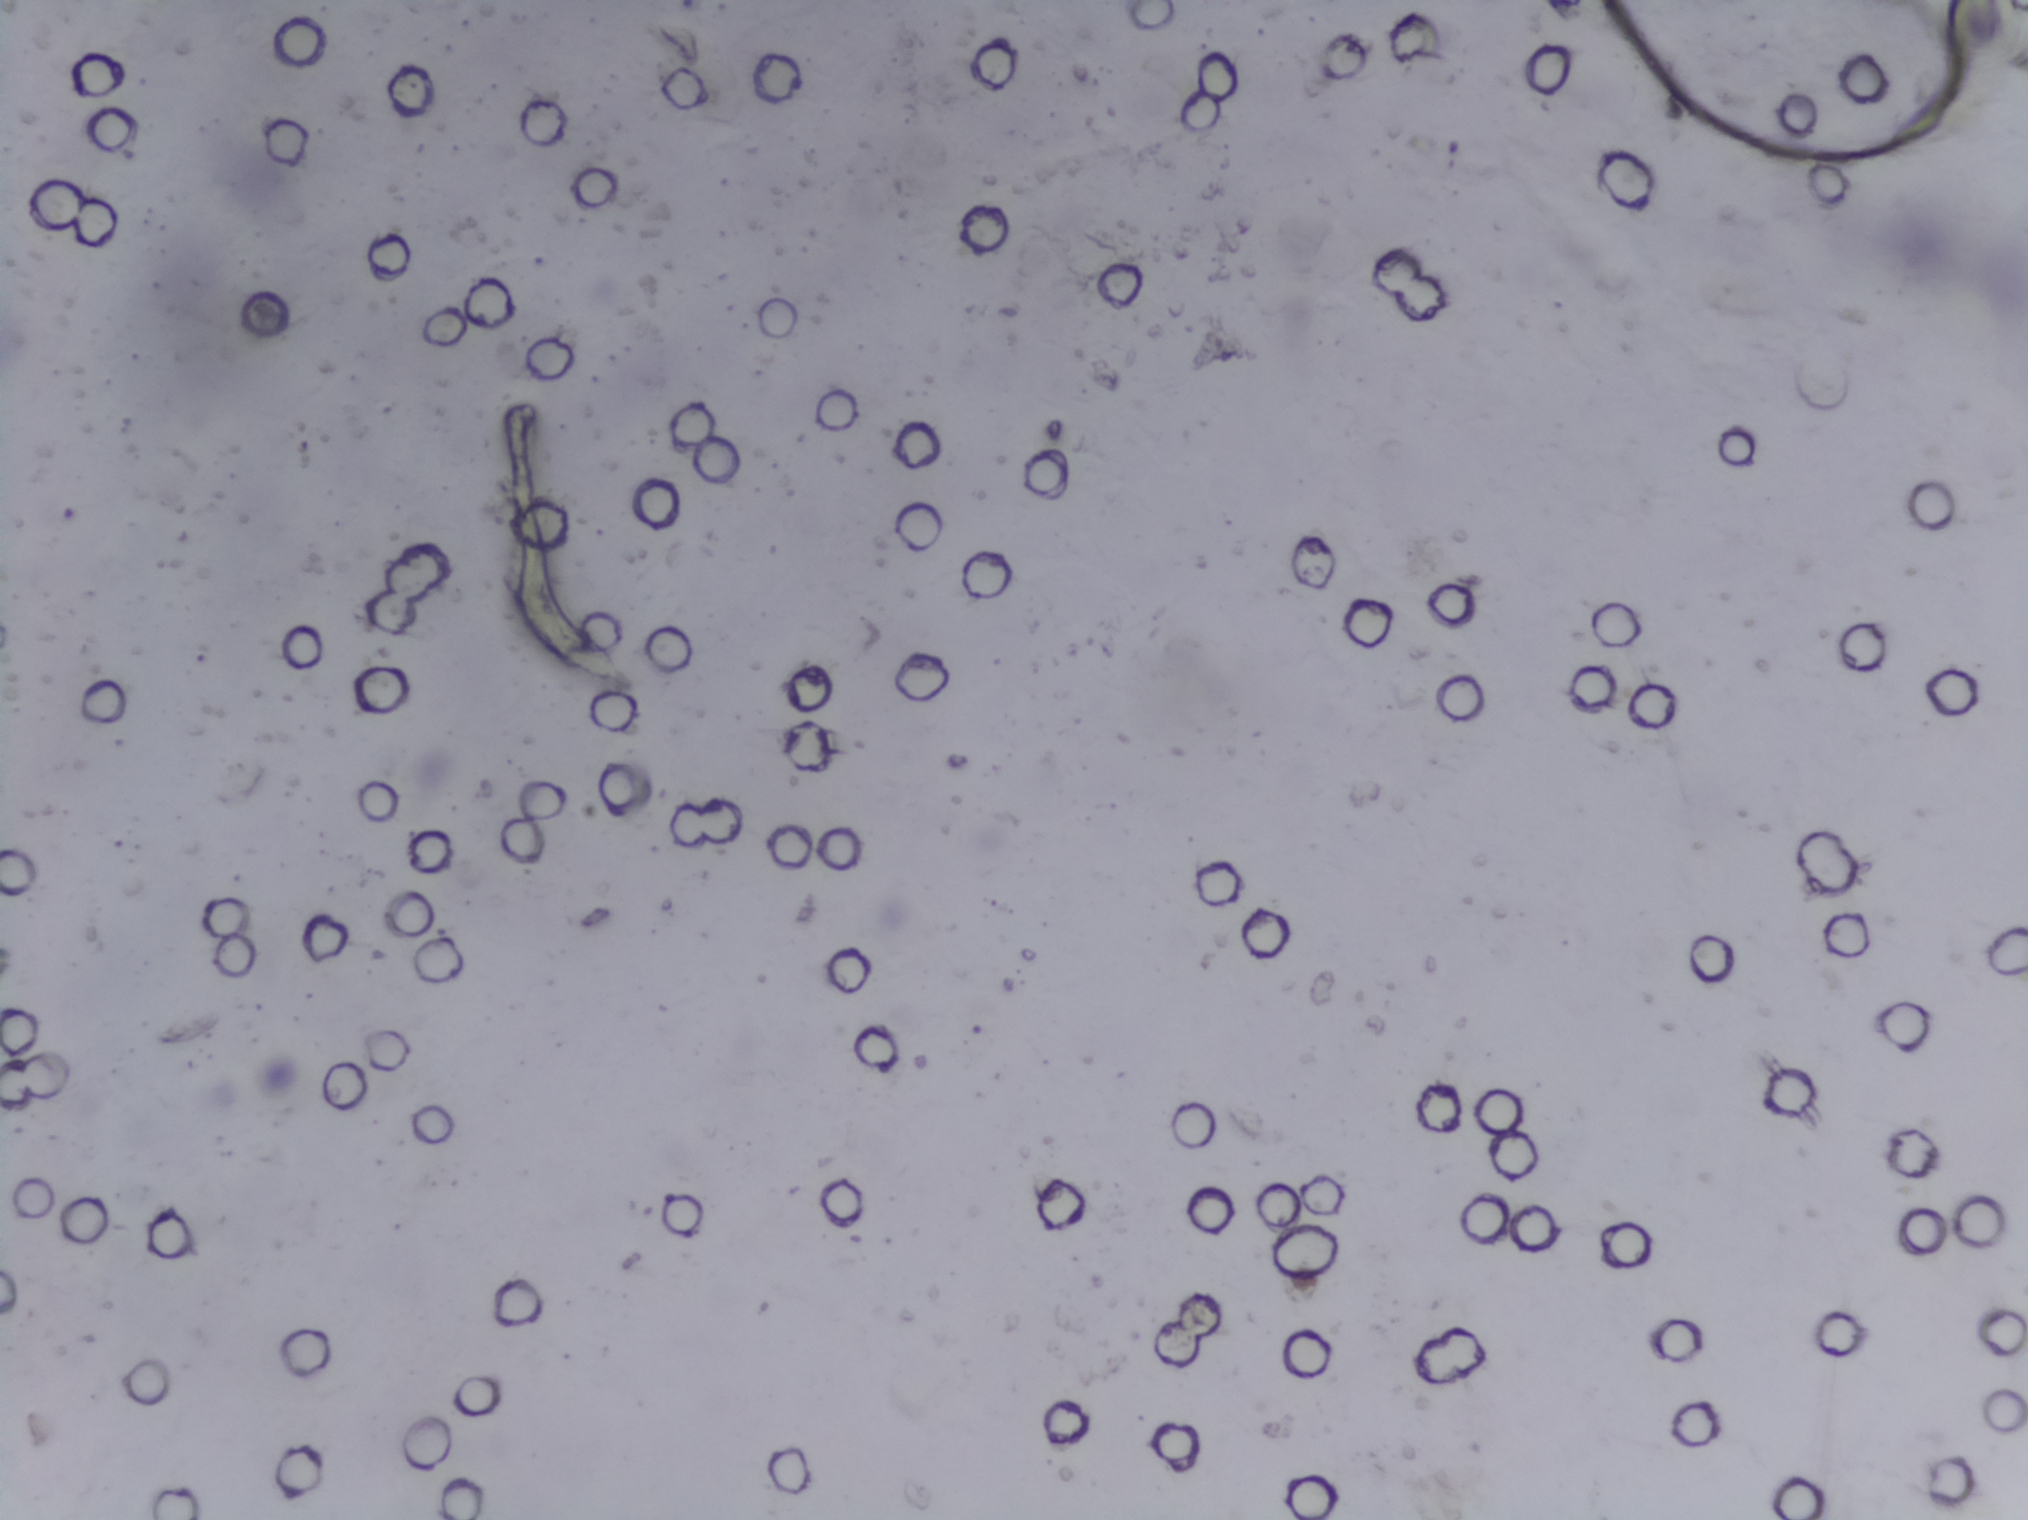
Microscope photograph (4× objective) of a membrane that a urine sample was filtered through.
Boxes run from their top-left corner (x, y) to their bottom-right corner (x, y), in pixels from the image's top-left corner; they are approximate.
The expert annotation marks no Schistosoma egg in this field of view.